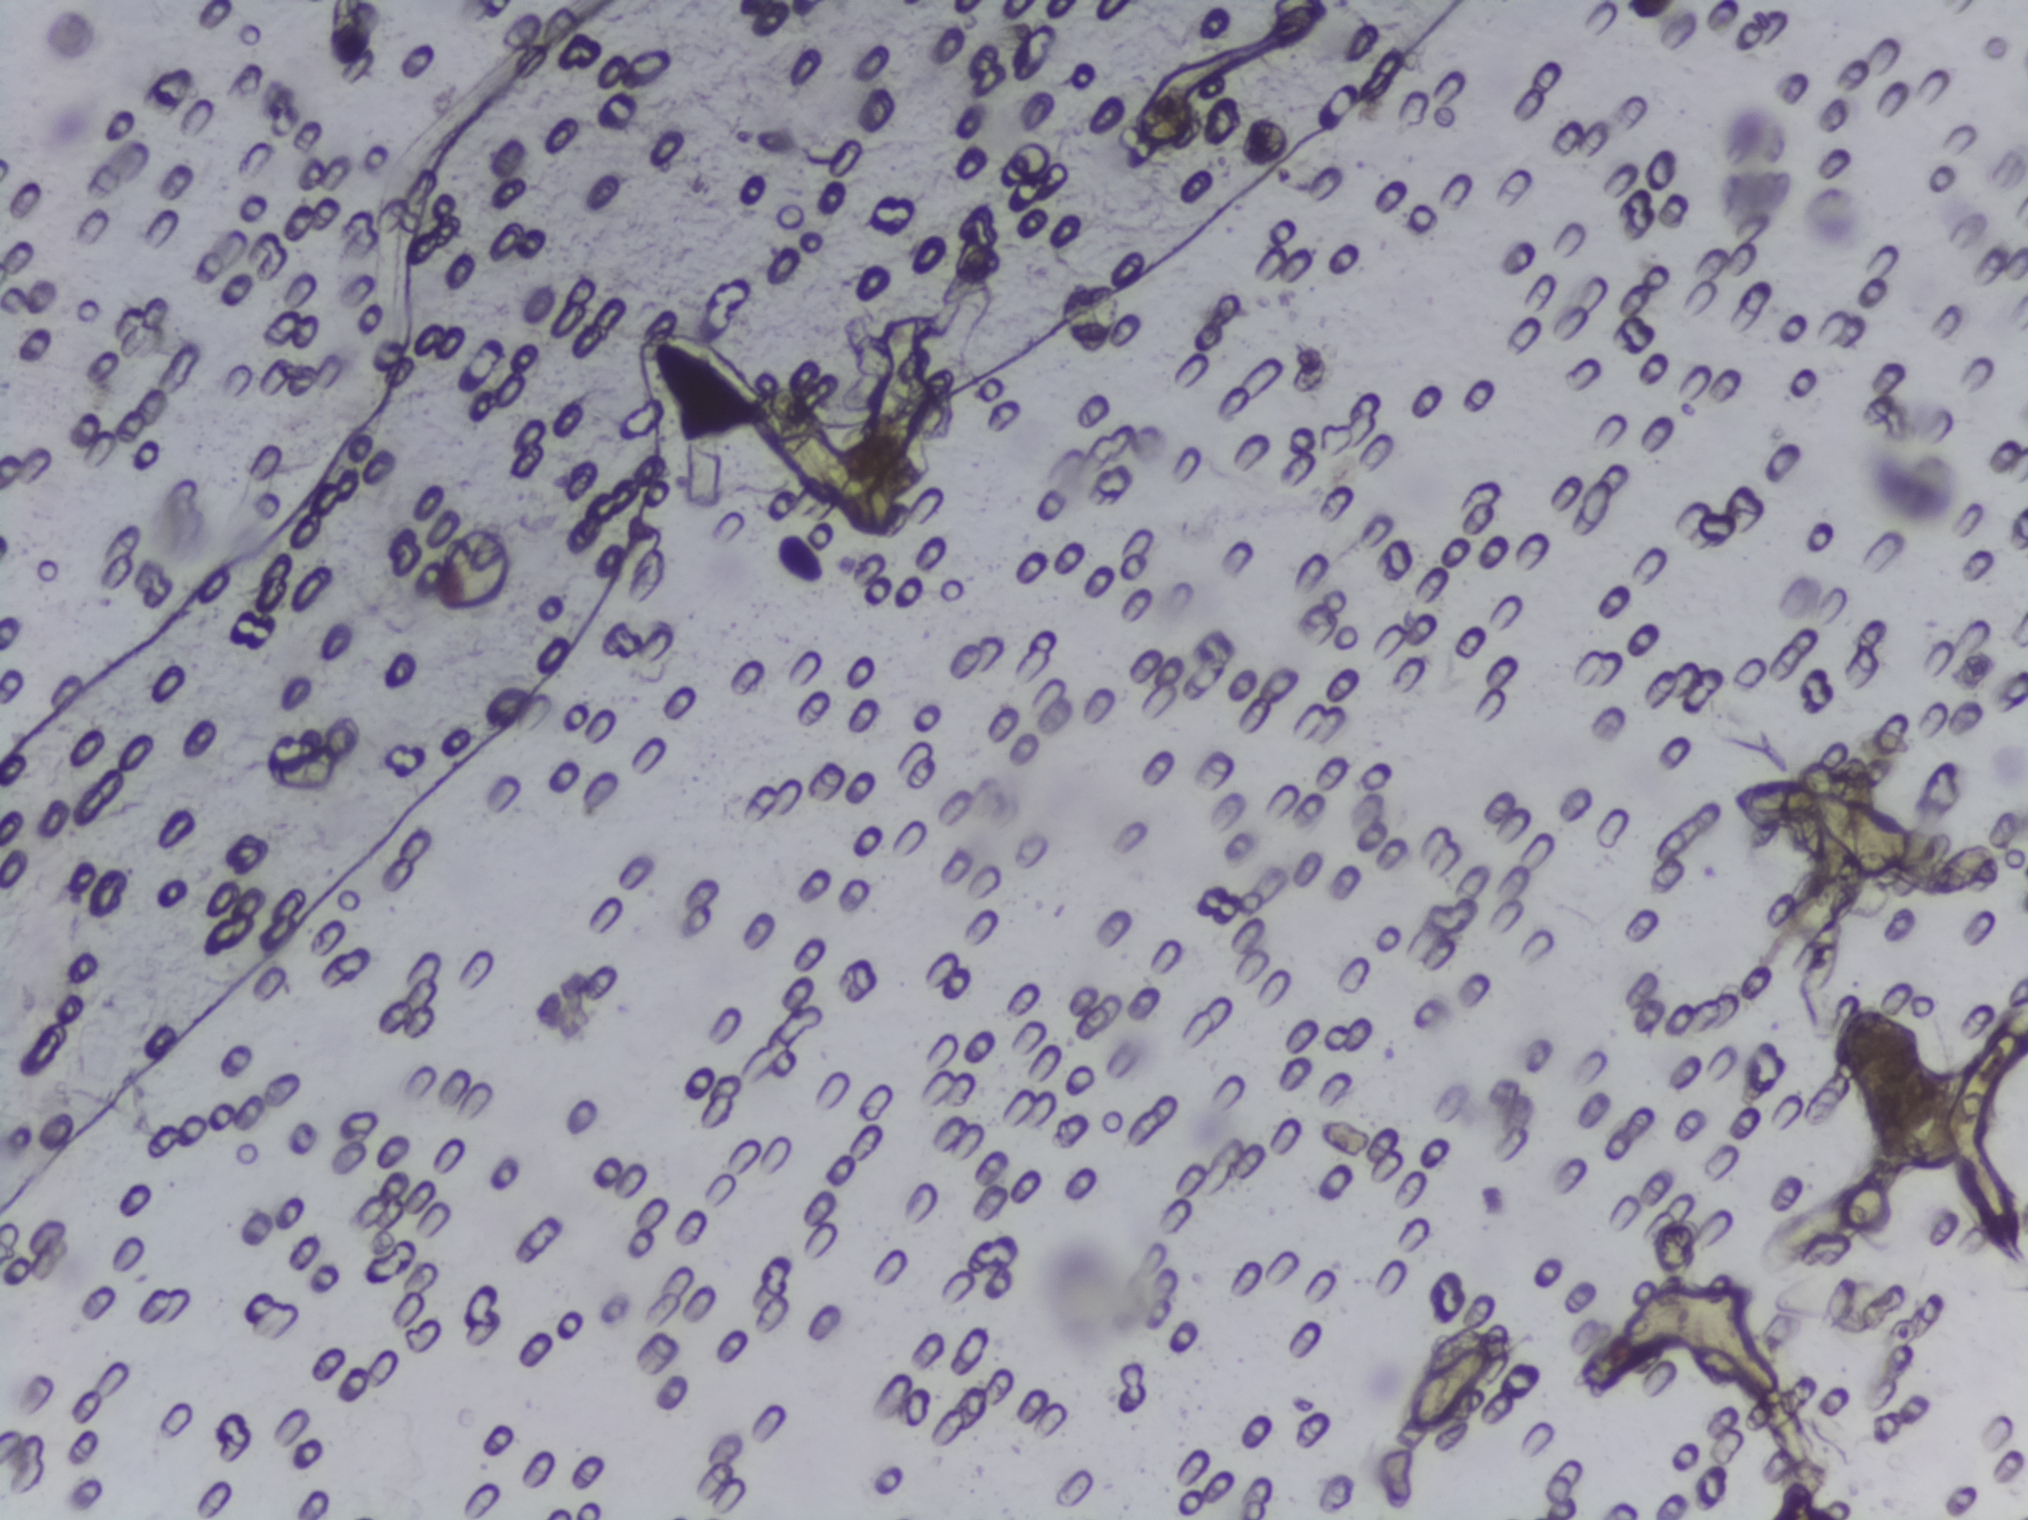
One field of view of a urine filter membrane, 4× objective, 2028 × 1520 pixels.
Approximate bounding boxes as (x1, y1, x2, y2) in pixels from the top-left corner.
Schistosoma eggs are outlined in the expert annotation at (1727, 775, 1916, 887). A single outlined area may contain several eggs.